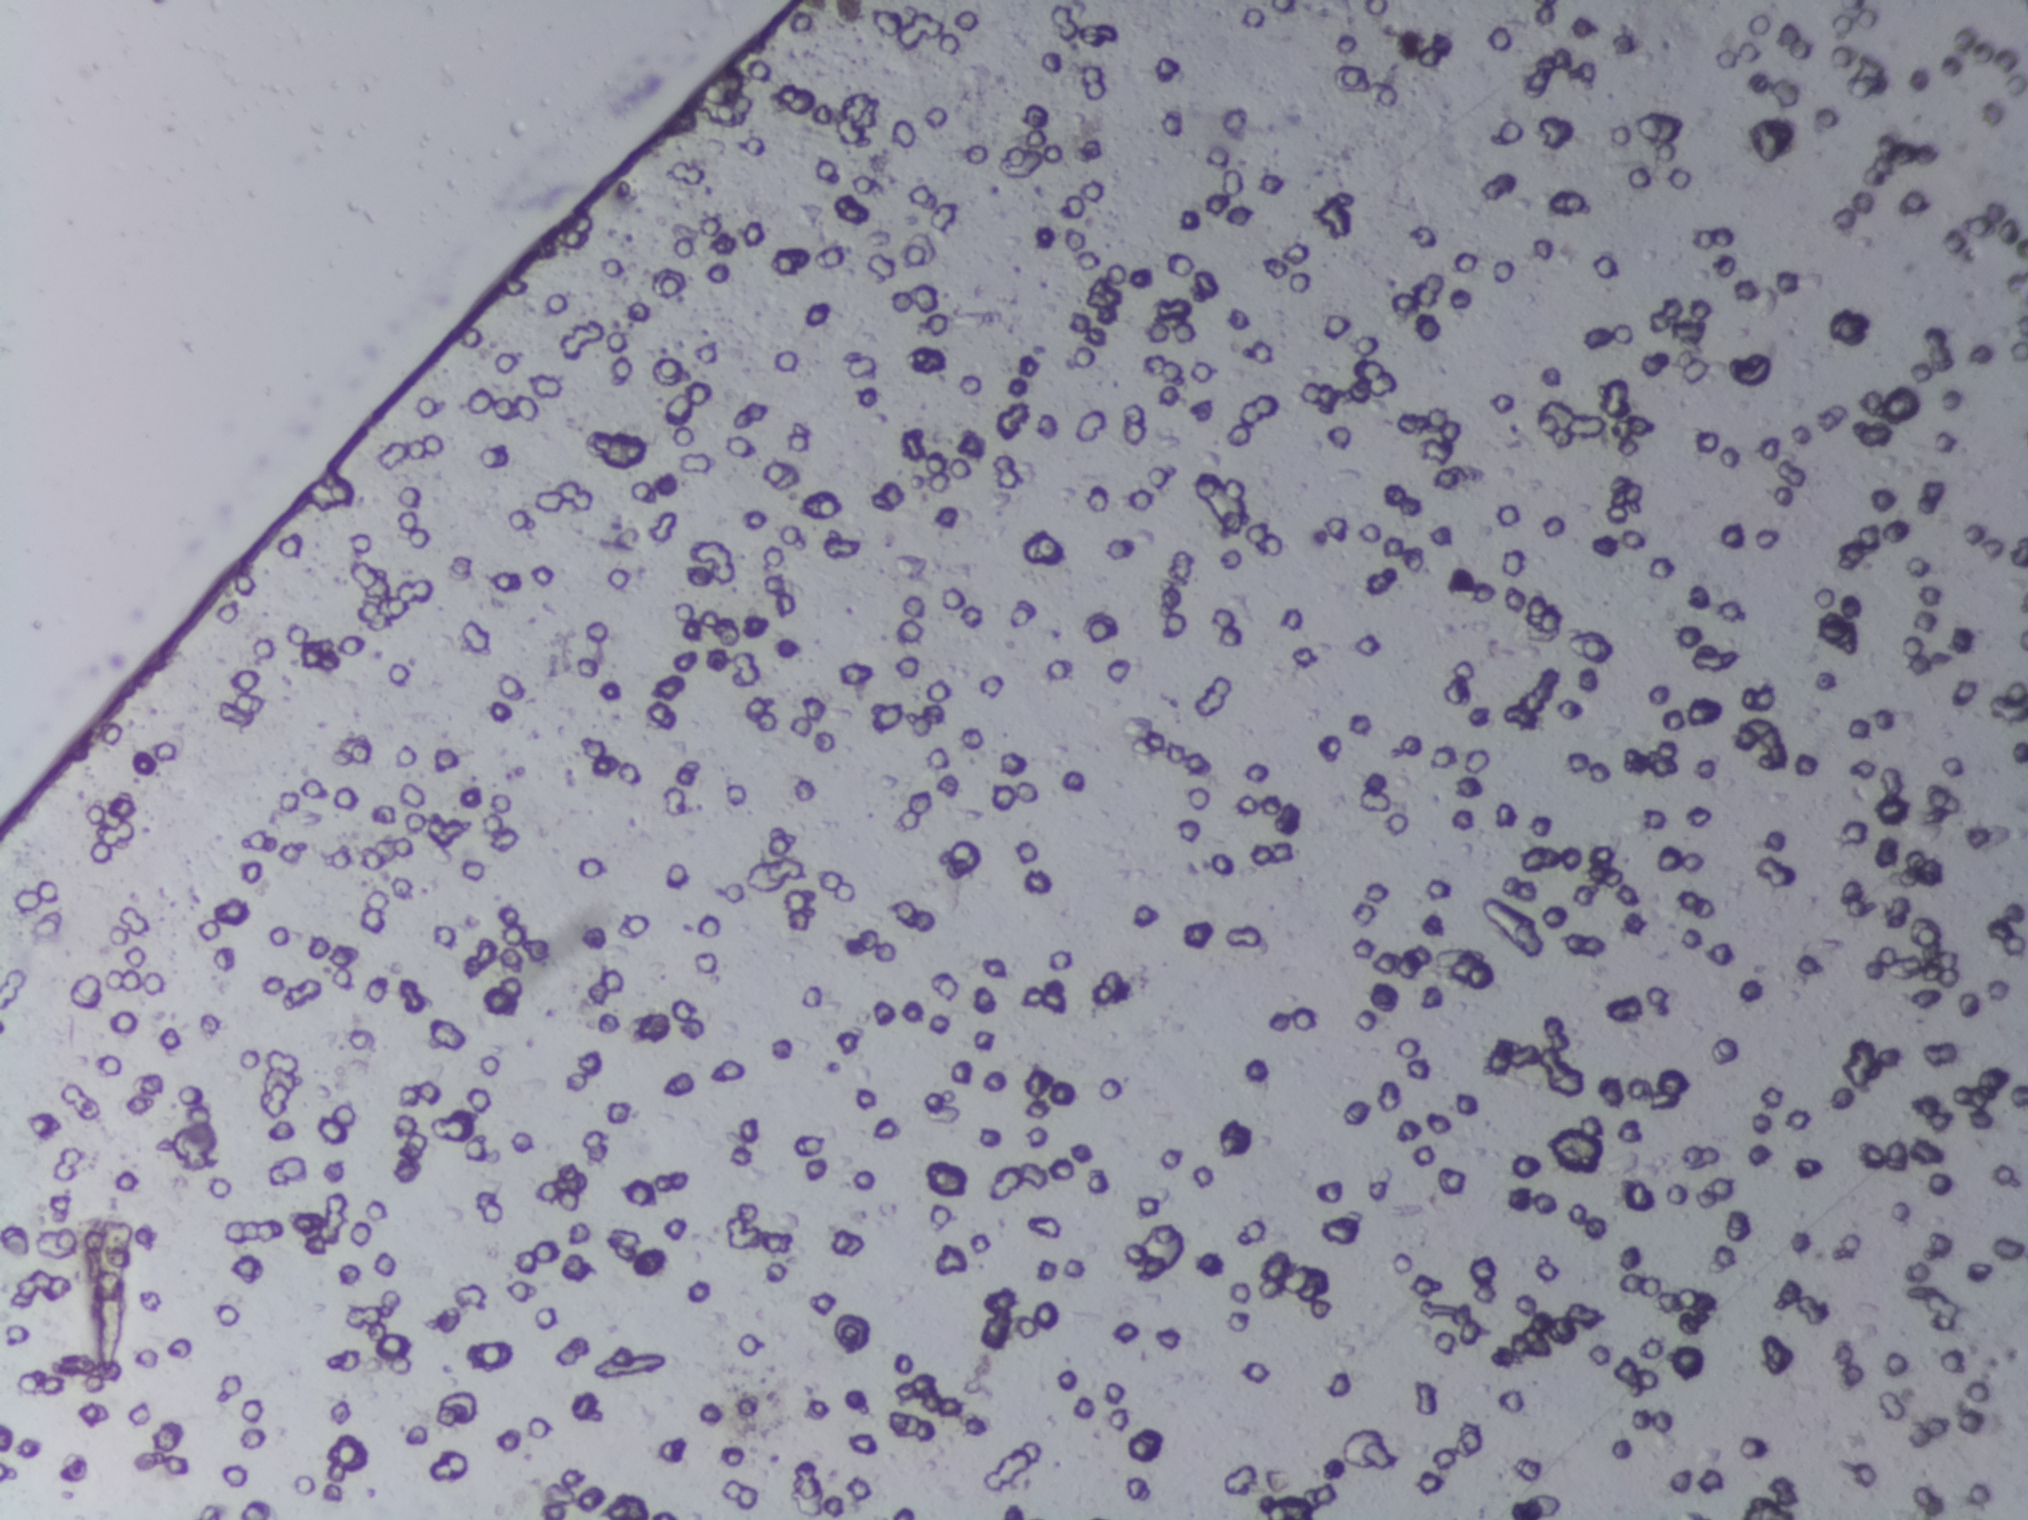
Photograph from an automated digital microscope: urine filter membrane, 4× objective. The field of view is about 1.5 mm × 1.1 mm.
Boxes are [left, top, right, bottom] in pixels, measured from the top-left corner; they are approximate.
No area of this image was outlined as a Schistosoma egg.